Photograph from an automated digital microscope: urine filter membrane, 4× objective.
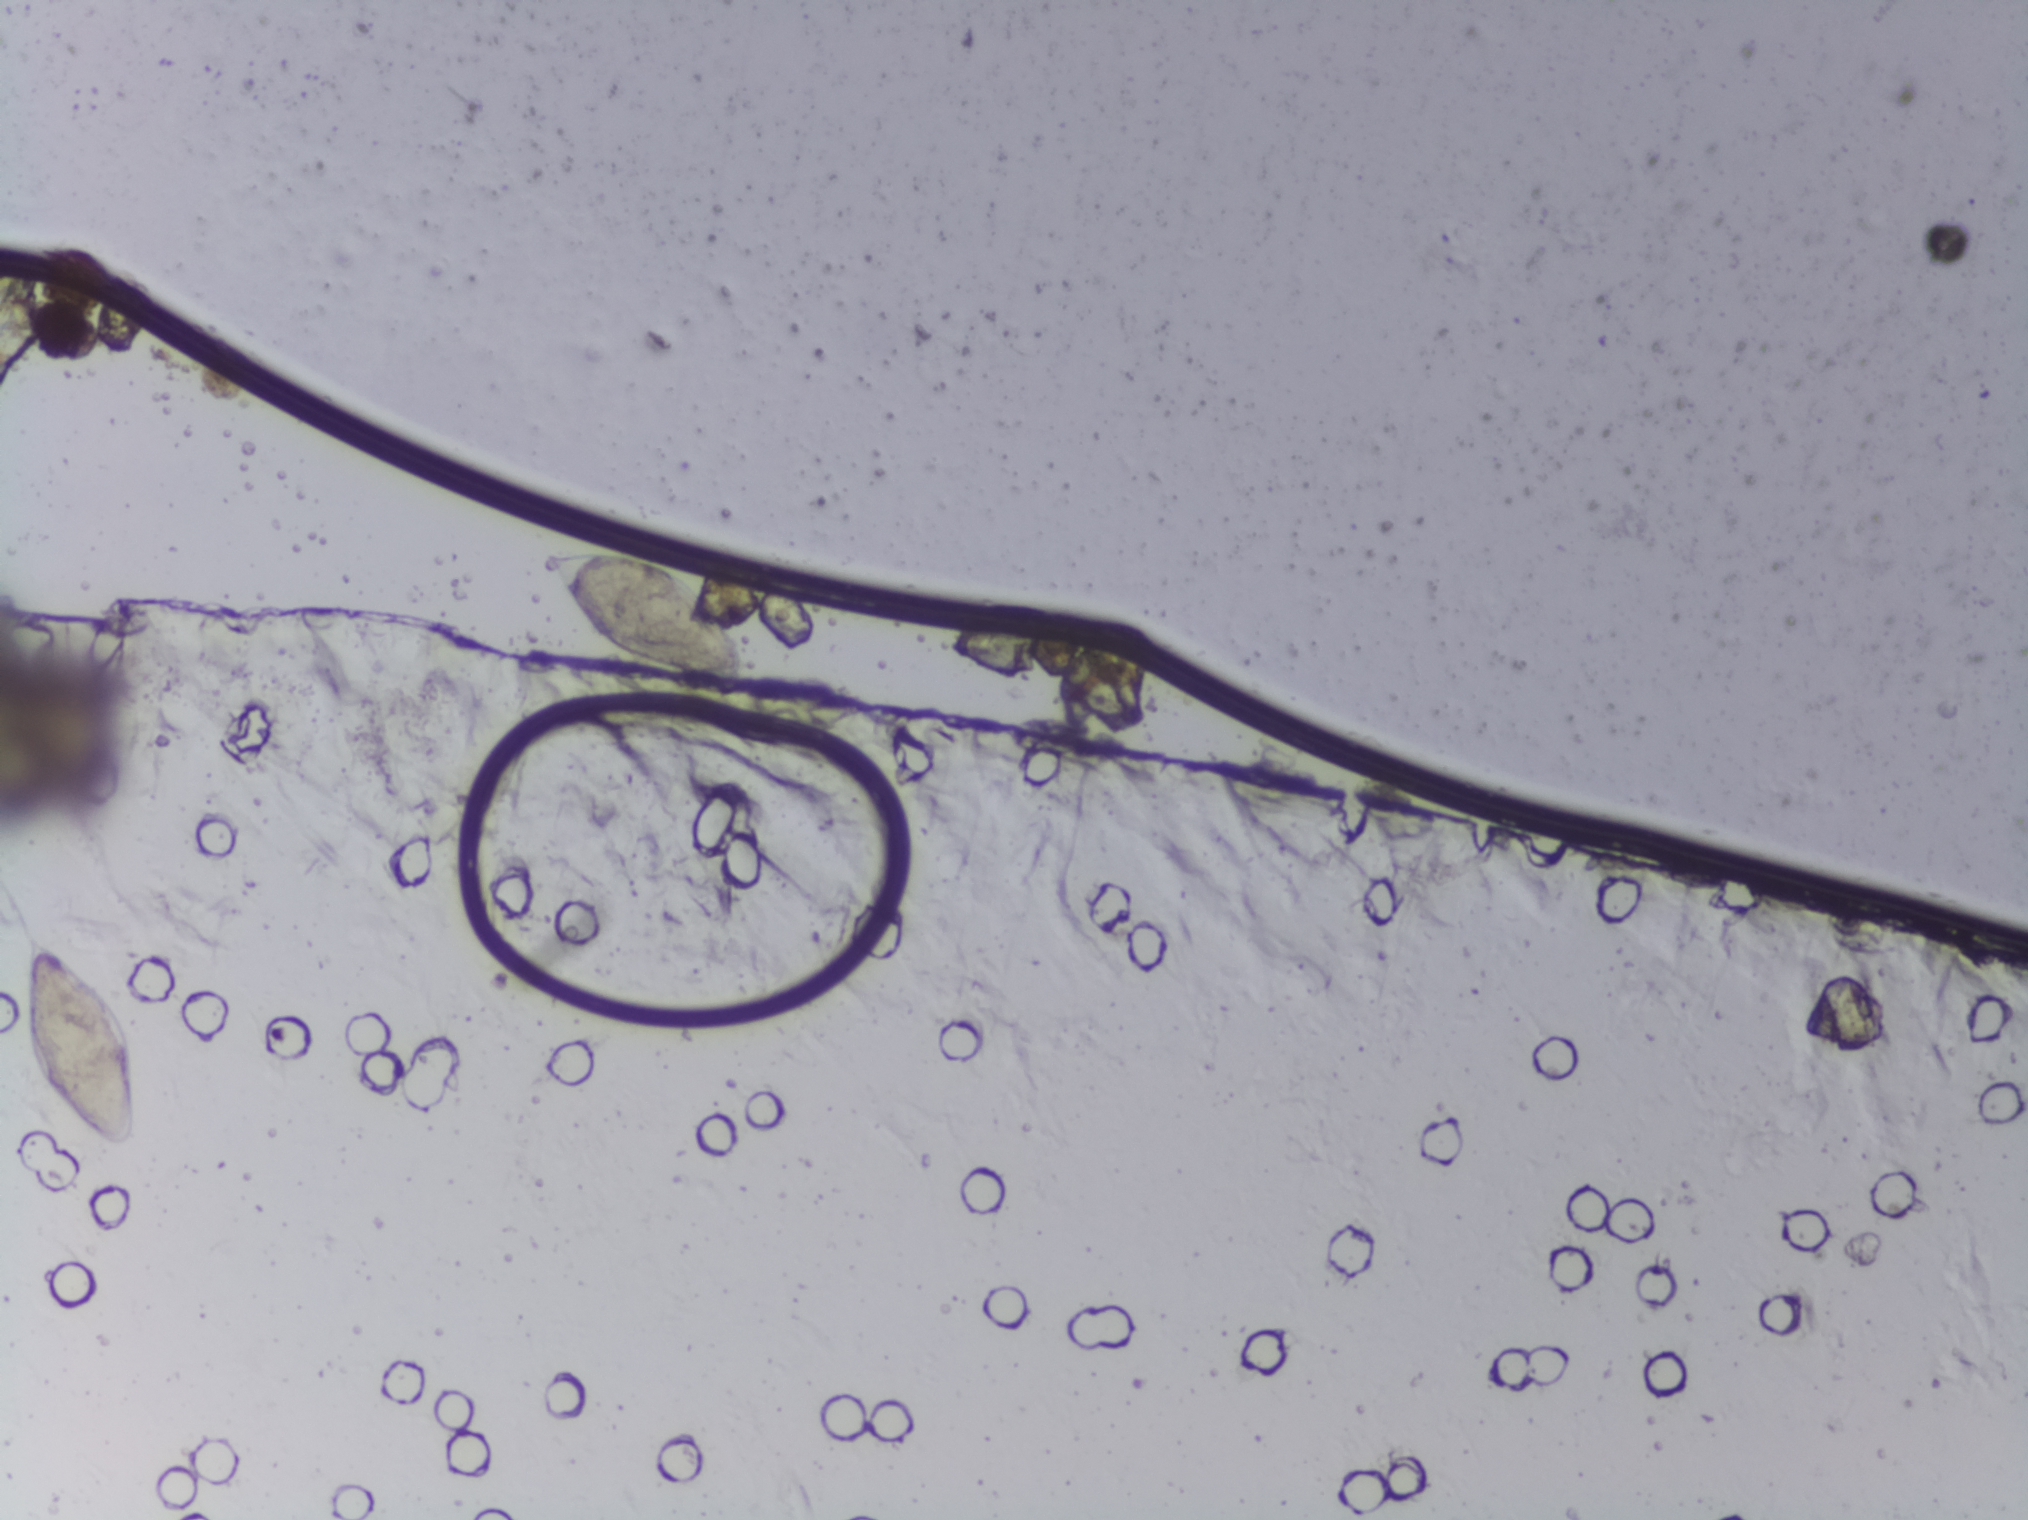
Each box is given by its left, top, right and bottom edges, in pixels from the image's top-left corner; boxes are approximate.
Areas outlined as Schistosoma eggs, left to right:
1. (left=16, top=927, right=142, bottom=1154)
2. (left=537, top=547, right=754, bottom=686)
A single outlined area may contain several eggs.